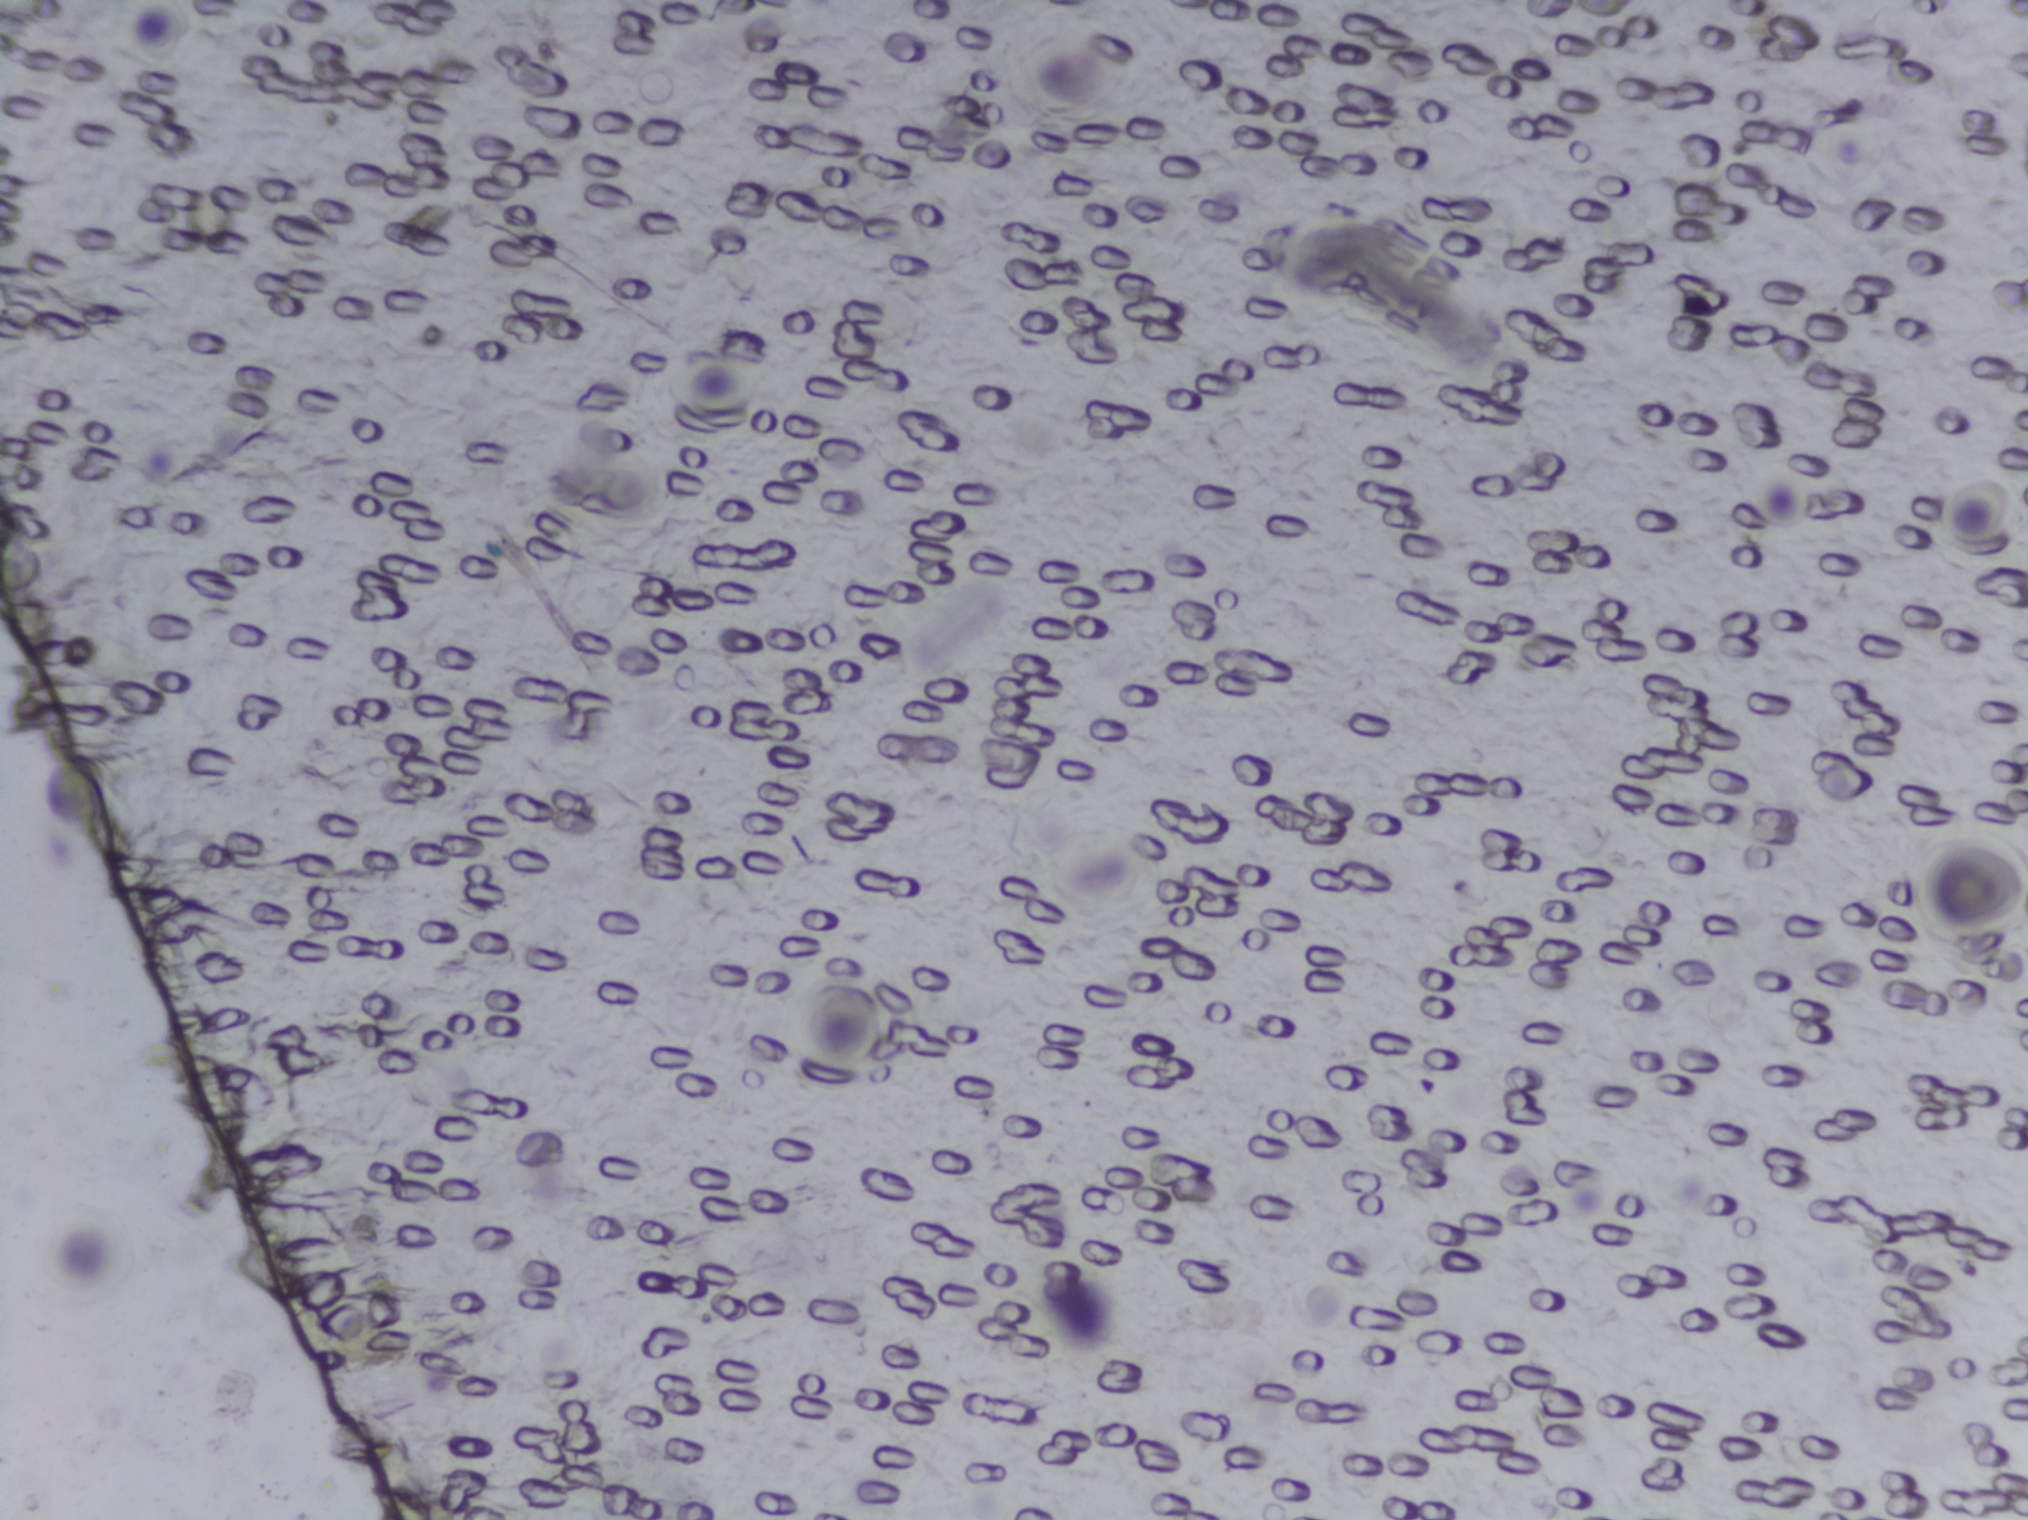
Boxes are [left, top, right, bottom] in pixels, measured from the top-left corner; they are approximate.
Schistosoma eggs: none outlined.
One field of view of a urine filter membrane, 4× objective, 2028 × 1520 pixels.